Microscope photograph (4× objective) of a membrane that a urine sample was filtered through. The image covers about 1.5 × 1.1 mm of the membrane.
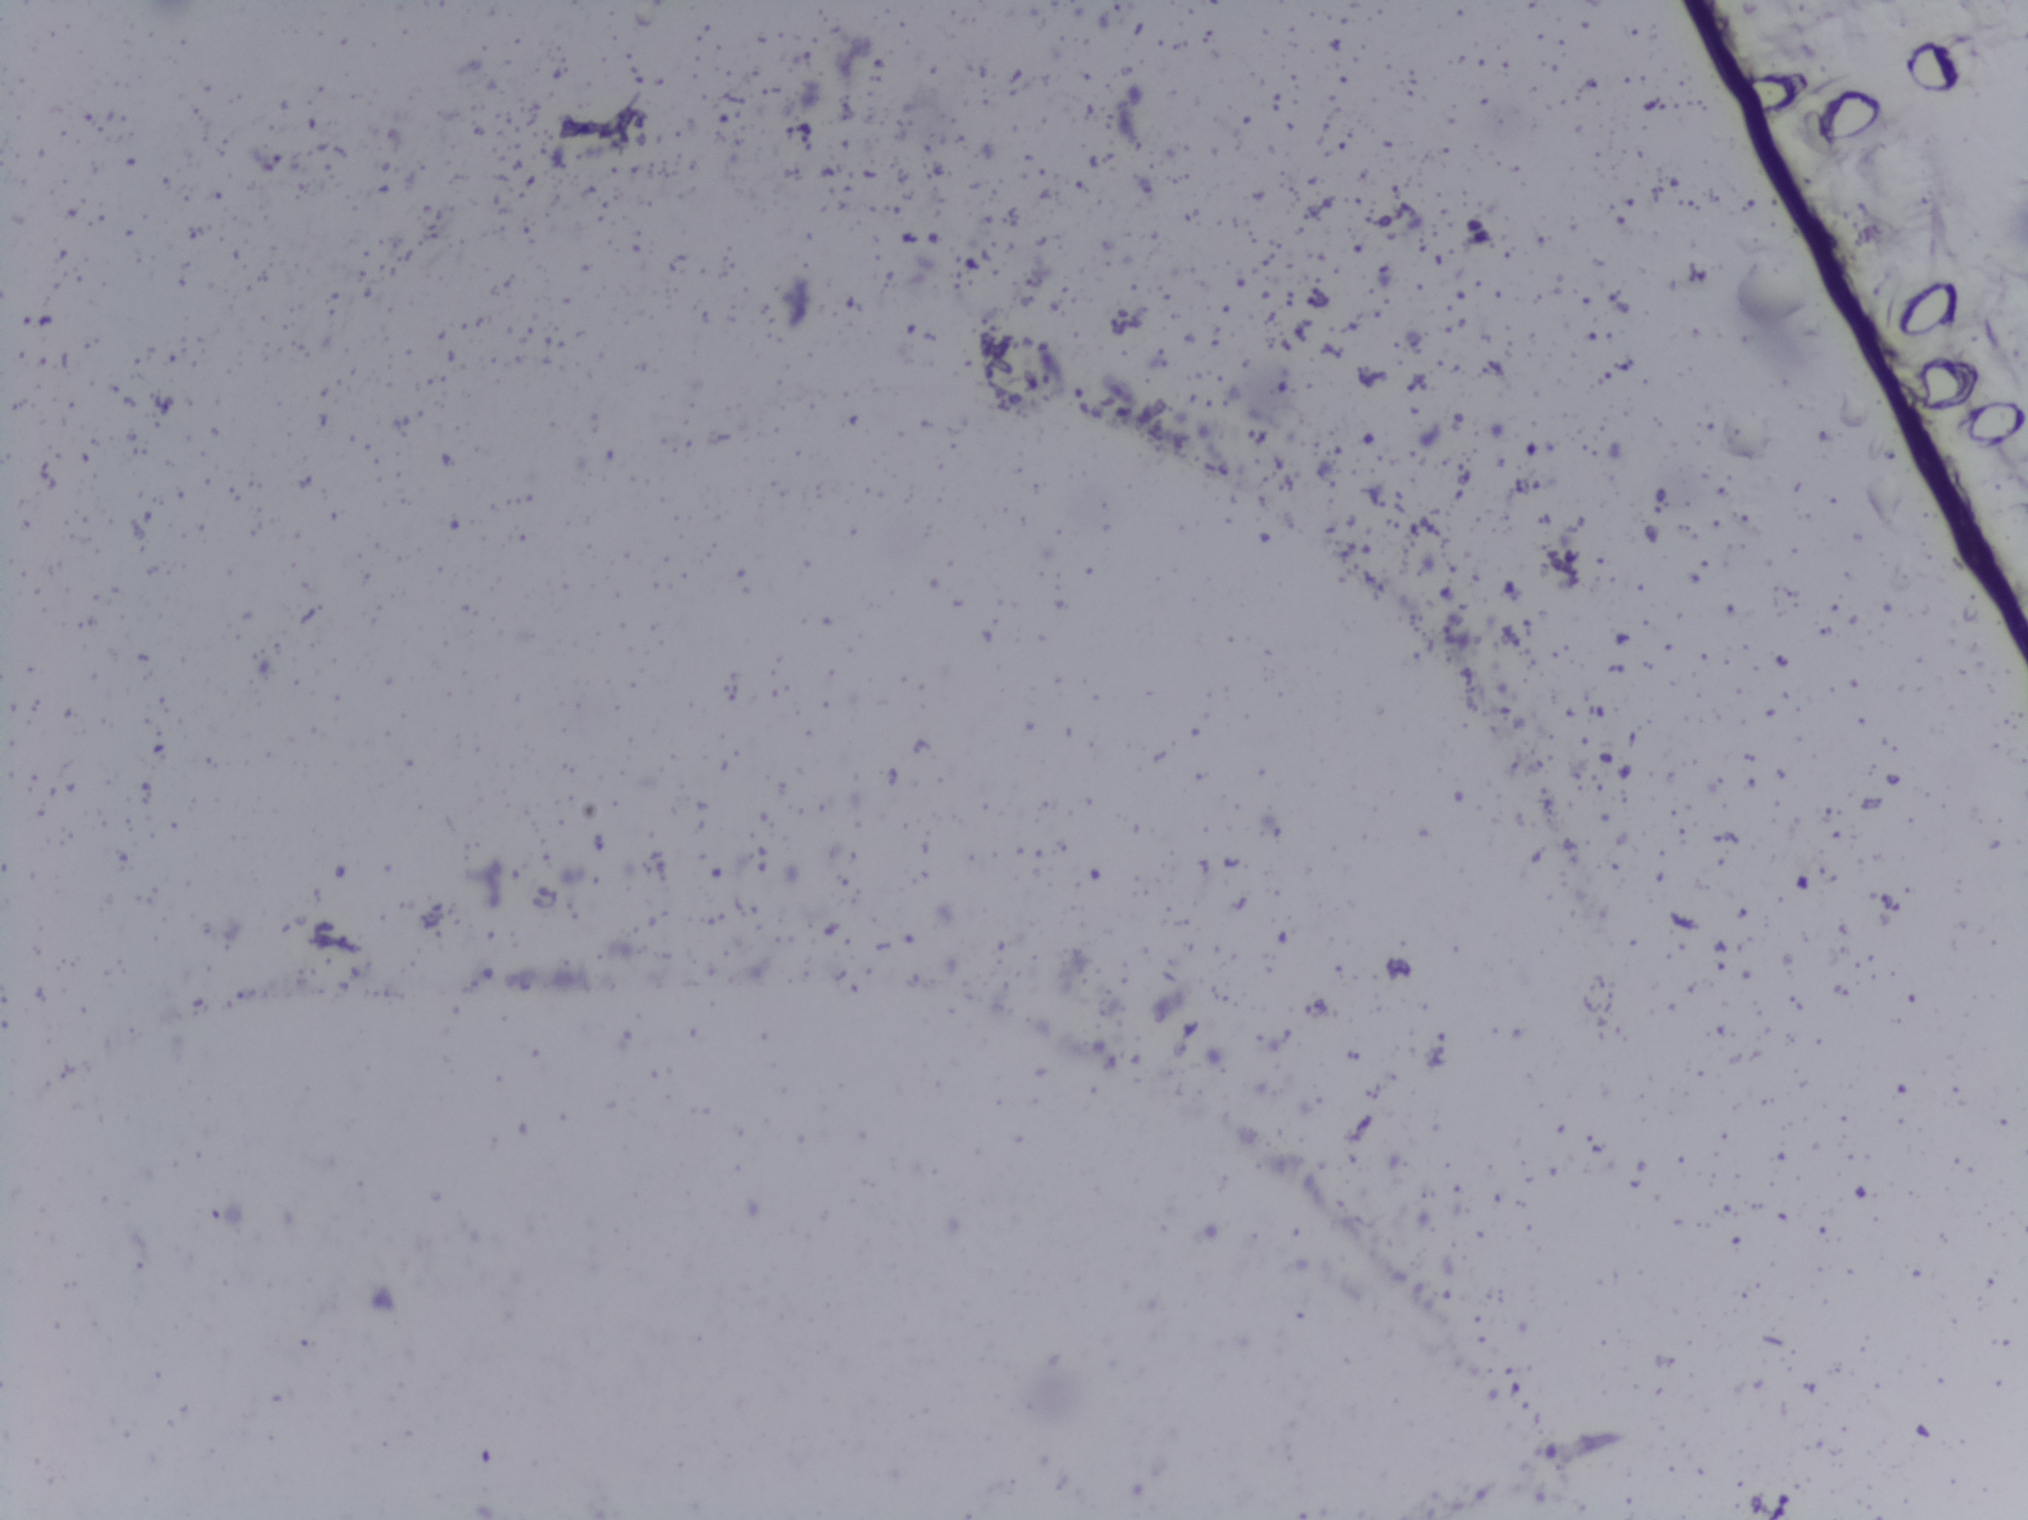
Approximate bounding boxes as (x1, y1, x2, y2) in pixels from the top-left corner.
The expert annotation outlines no Schistosoma egg in this image.